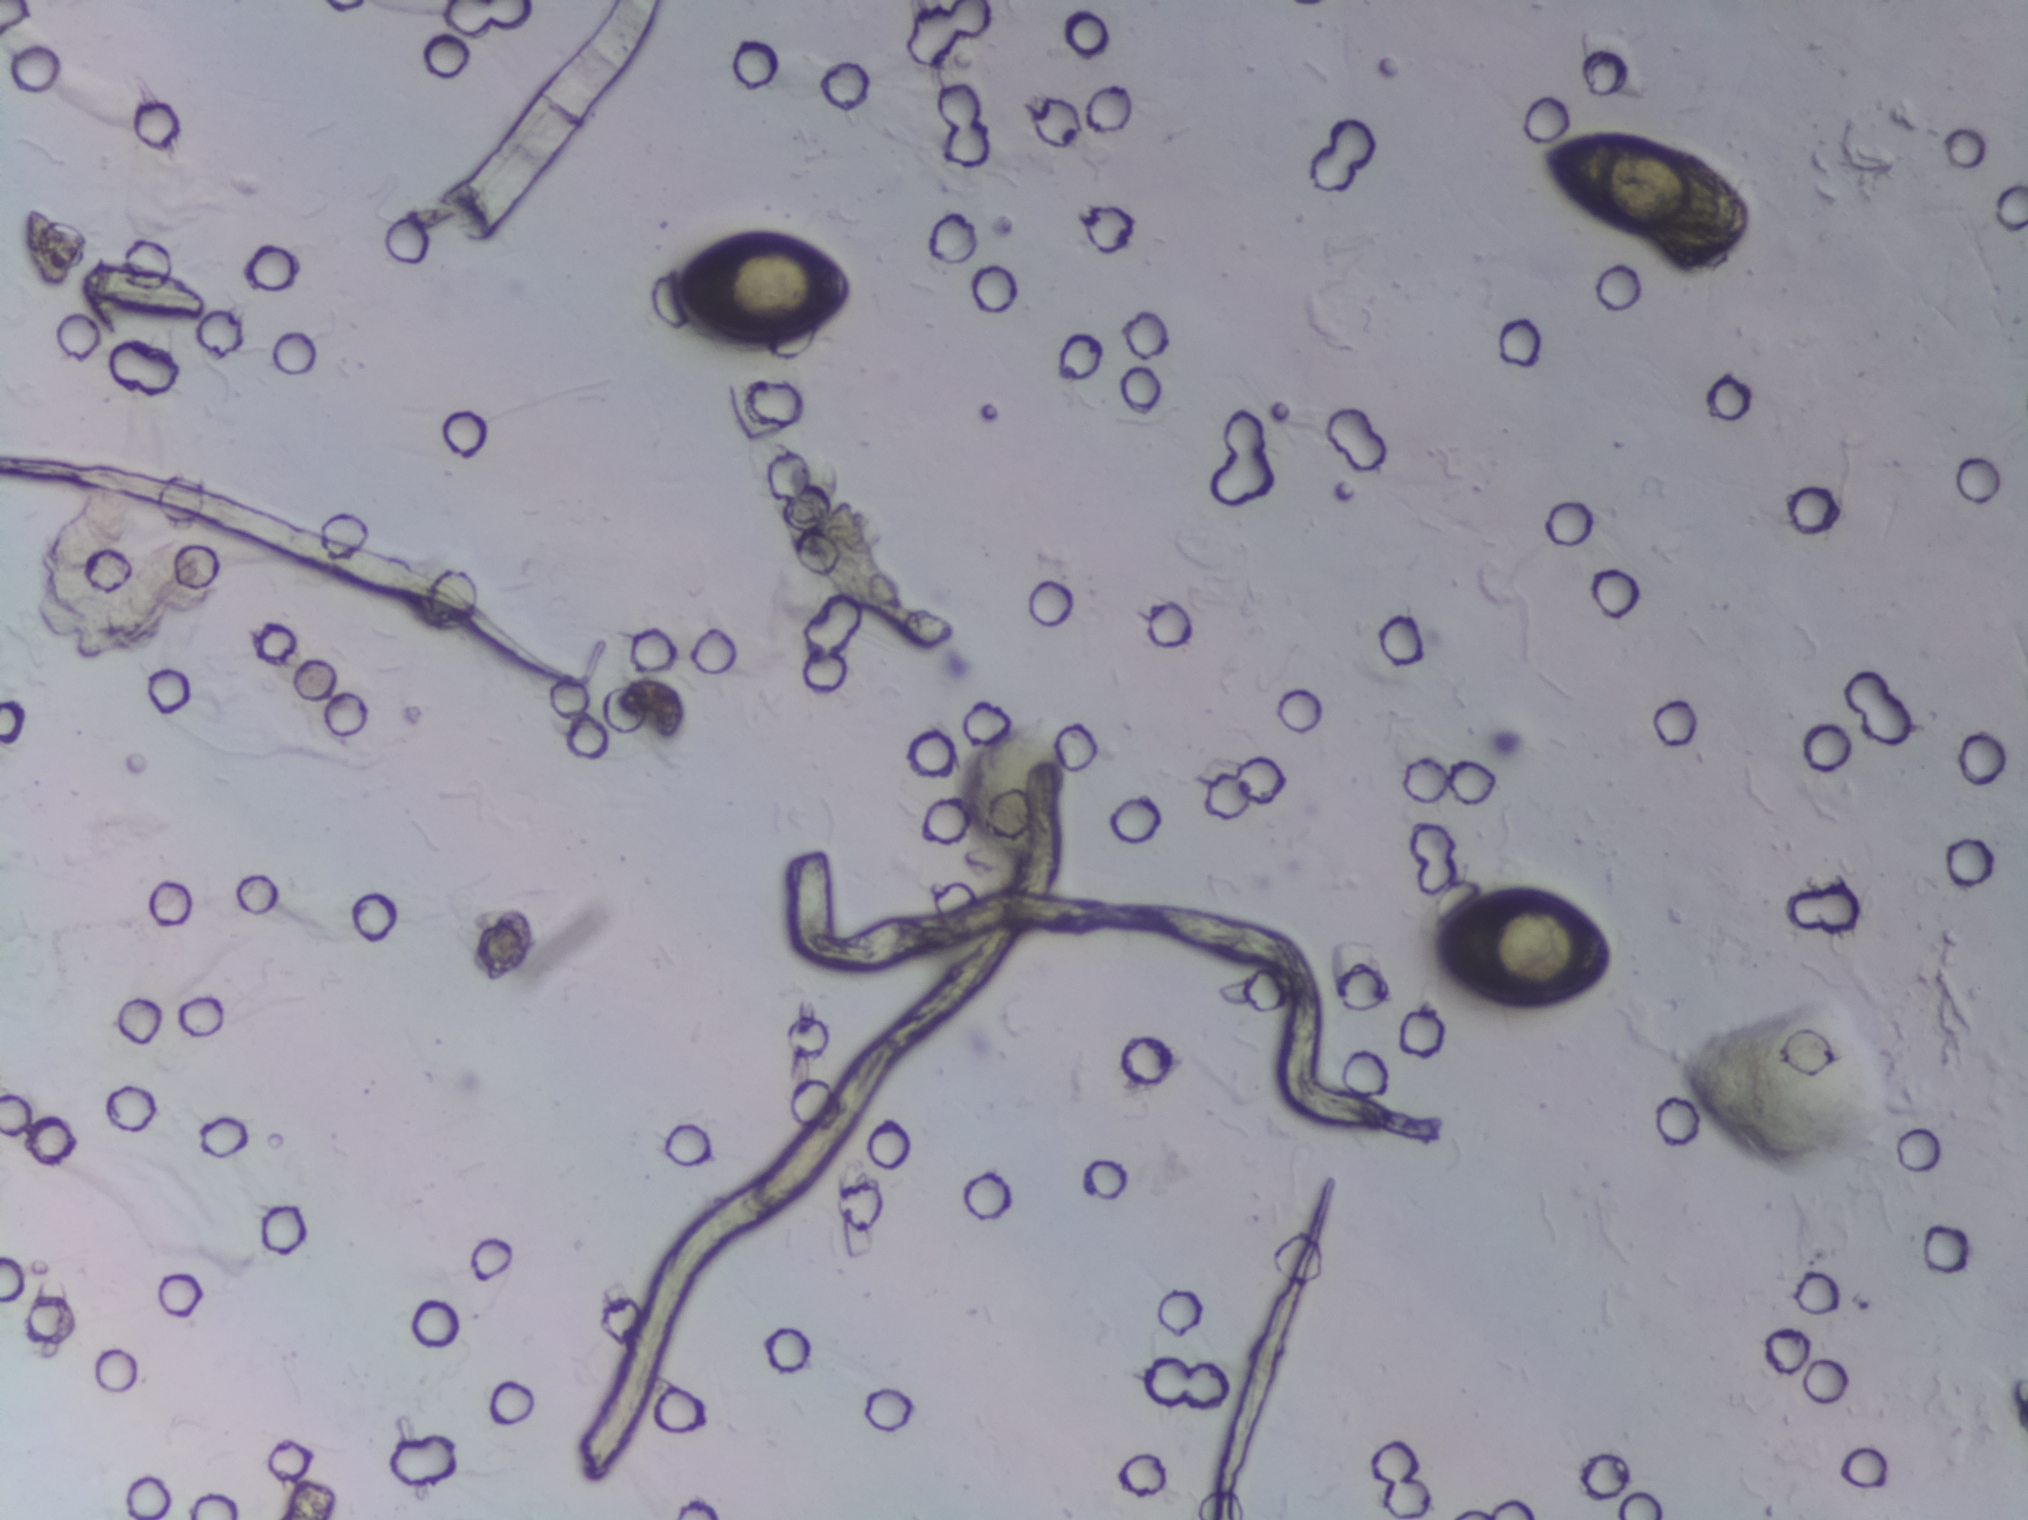
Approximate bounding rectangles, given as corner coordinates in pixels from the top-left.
Schistosoma eggs are outlined in three areas of this image, listed from left to right: (x1=664, y1=225, x2=856, y2=352); (x1=1427, y1=877, x2=1618, y2=1016); (x1=1536, y1=127, x2=1753, y2=273). Eggs that touch can end up inside the same outlined area.
Photomicrograph of a urine filtration membrane, 4× objective.